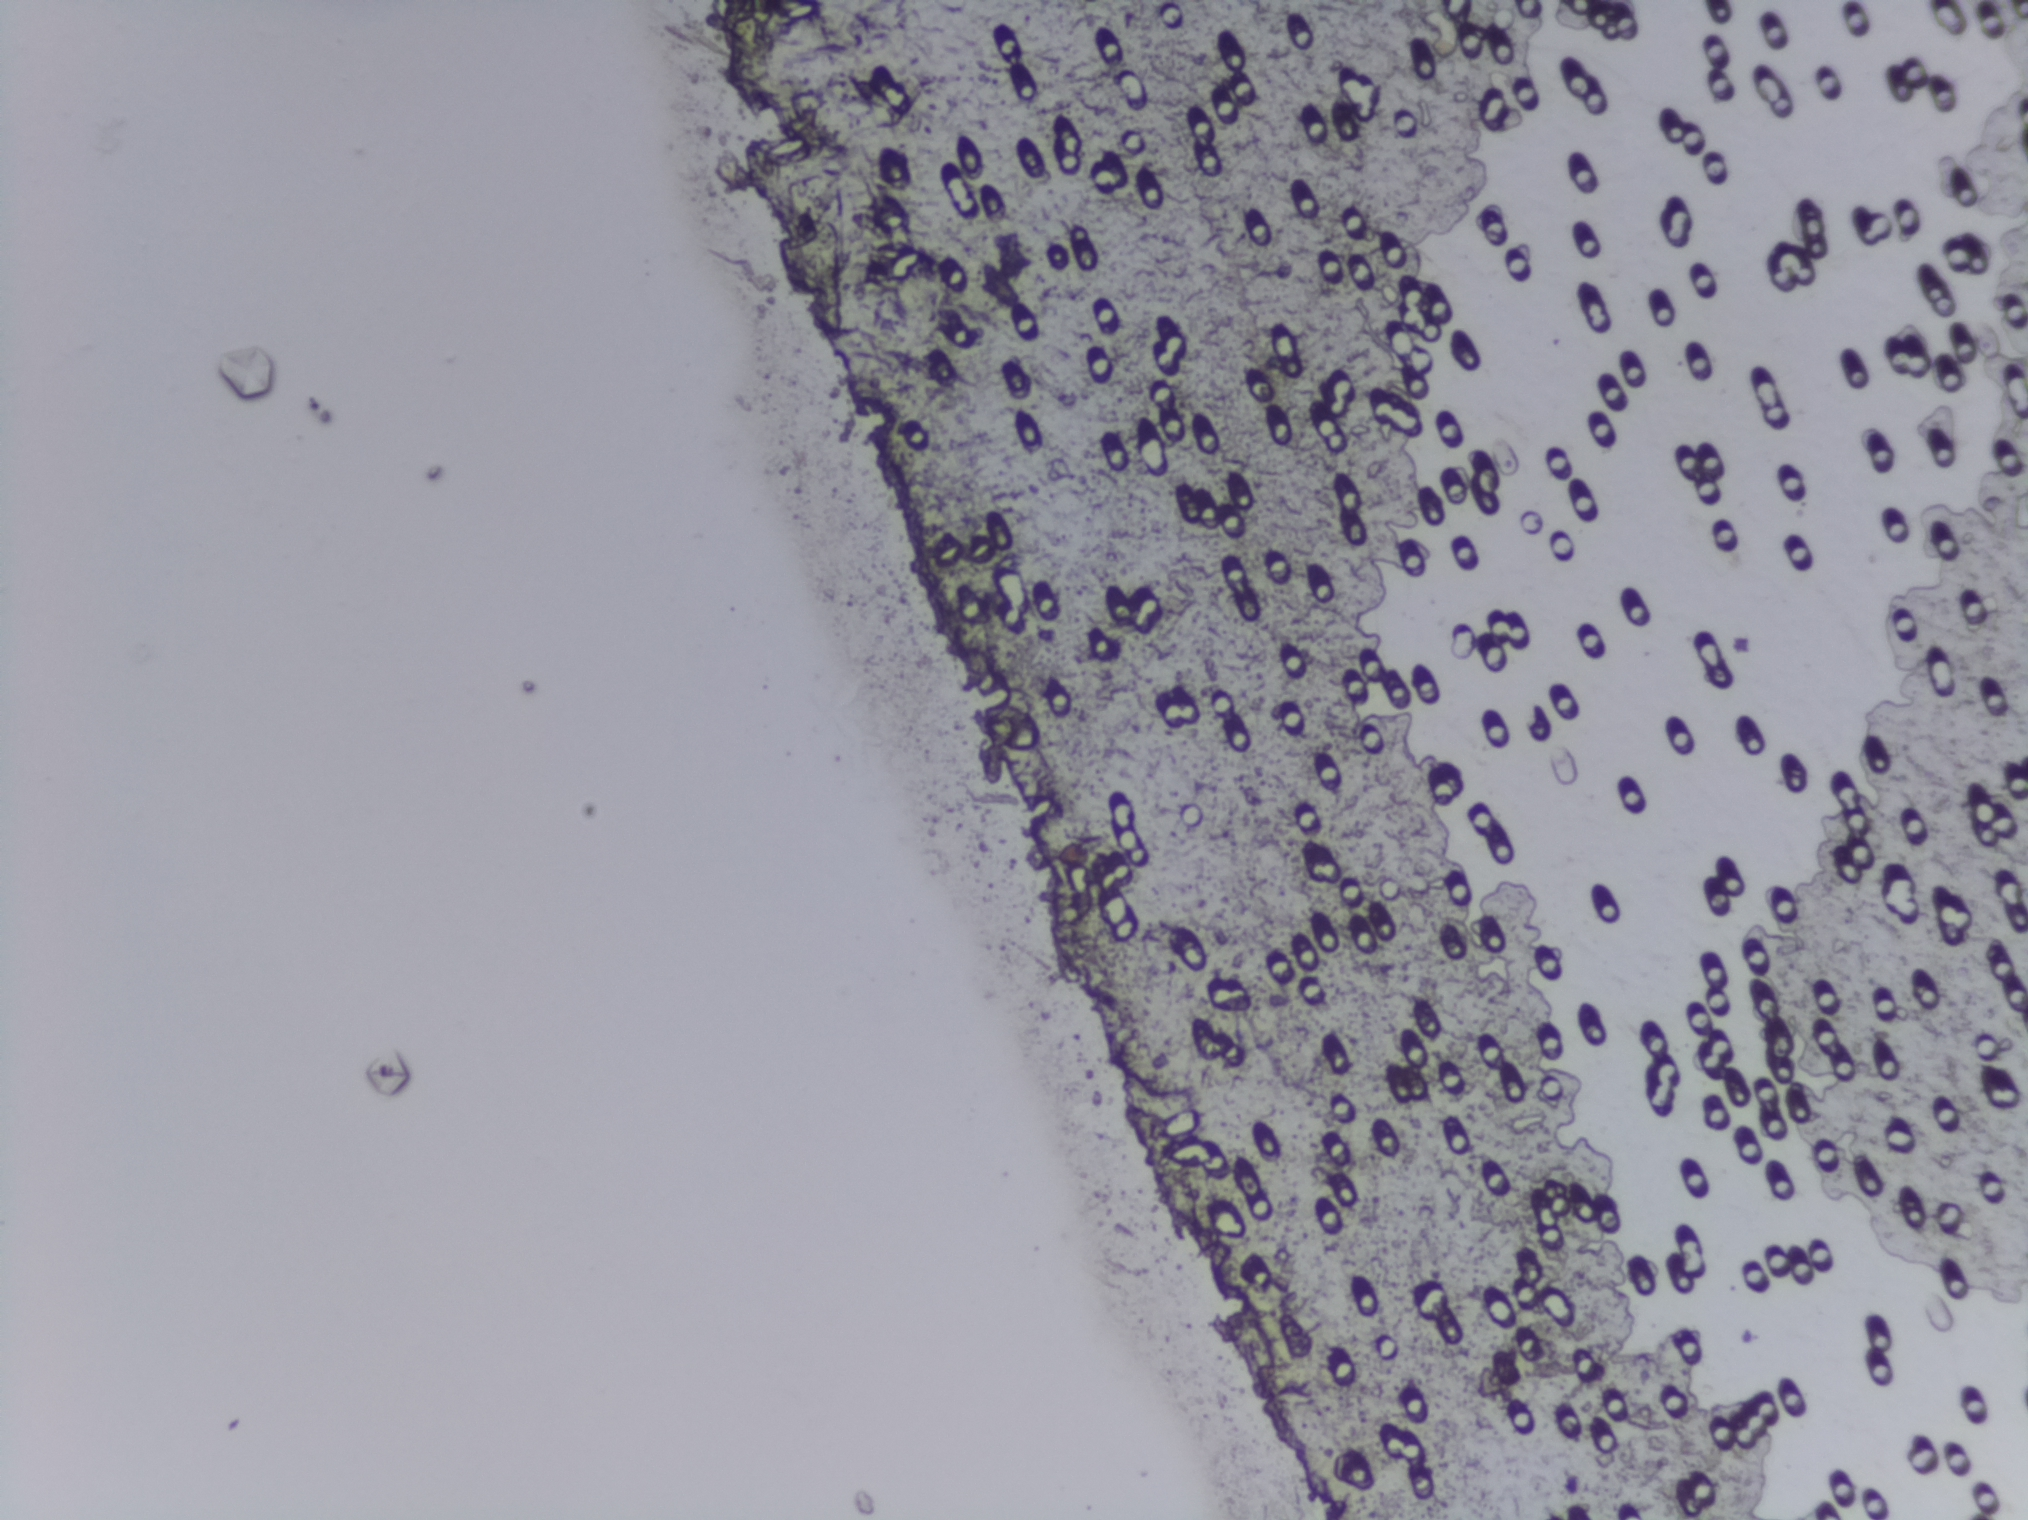
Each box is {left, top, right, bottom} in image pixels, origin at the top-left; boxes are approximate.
Schistosoma eggs: none outlined.
Photograph from an automated digital microscope: urine filter membrane, 4× objective.